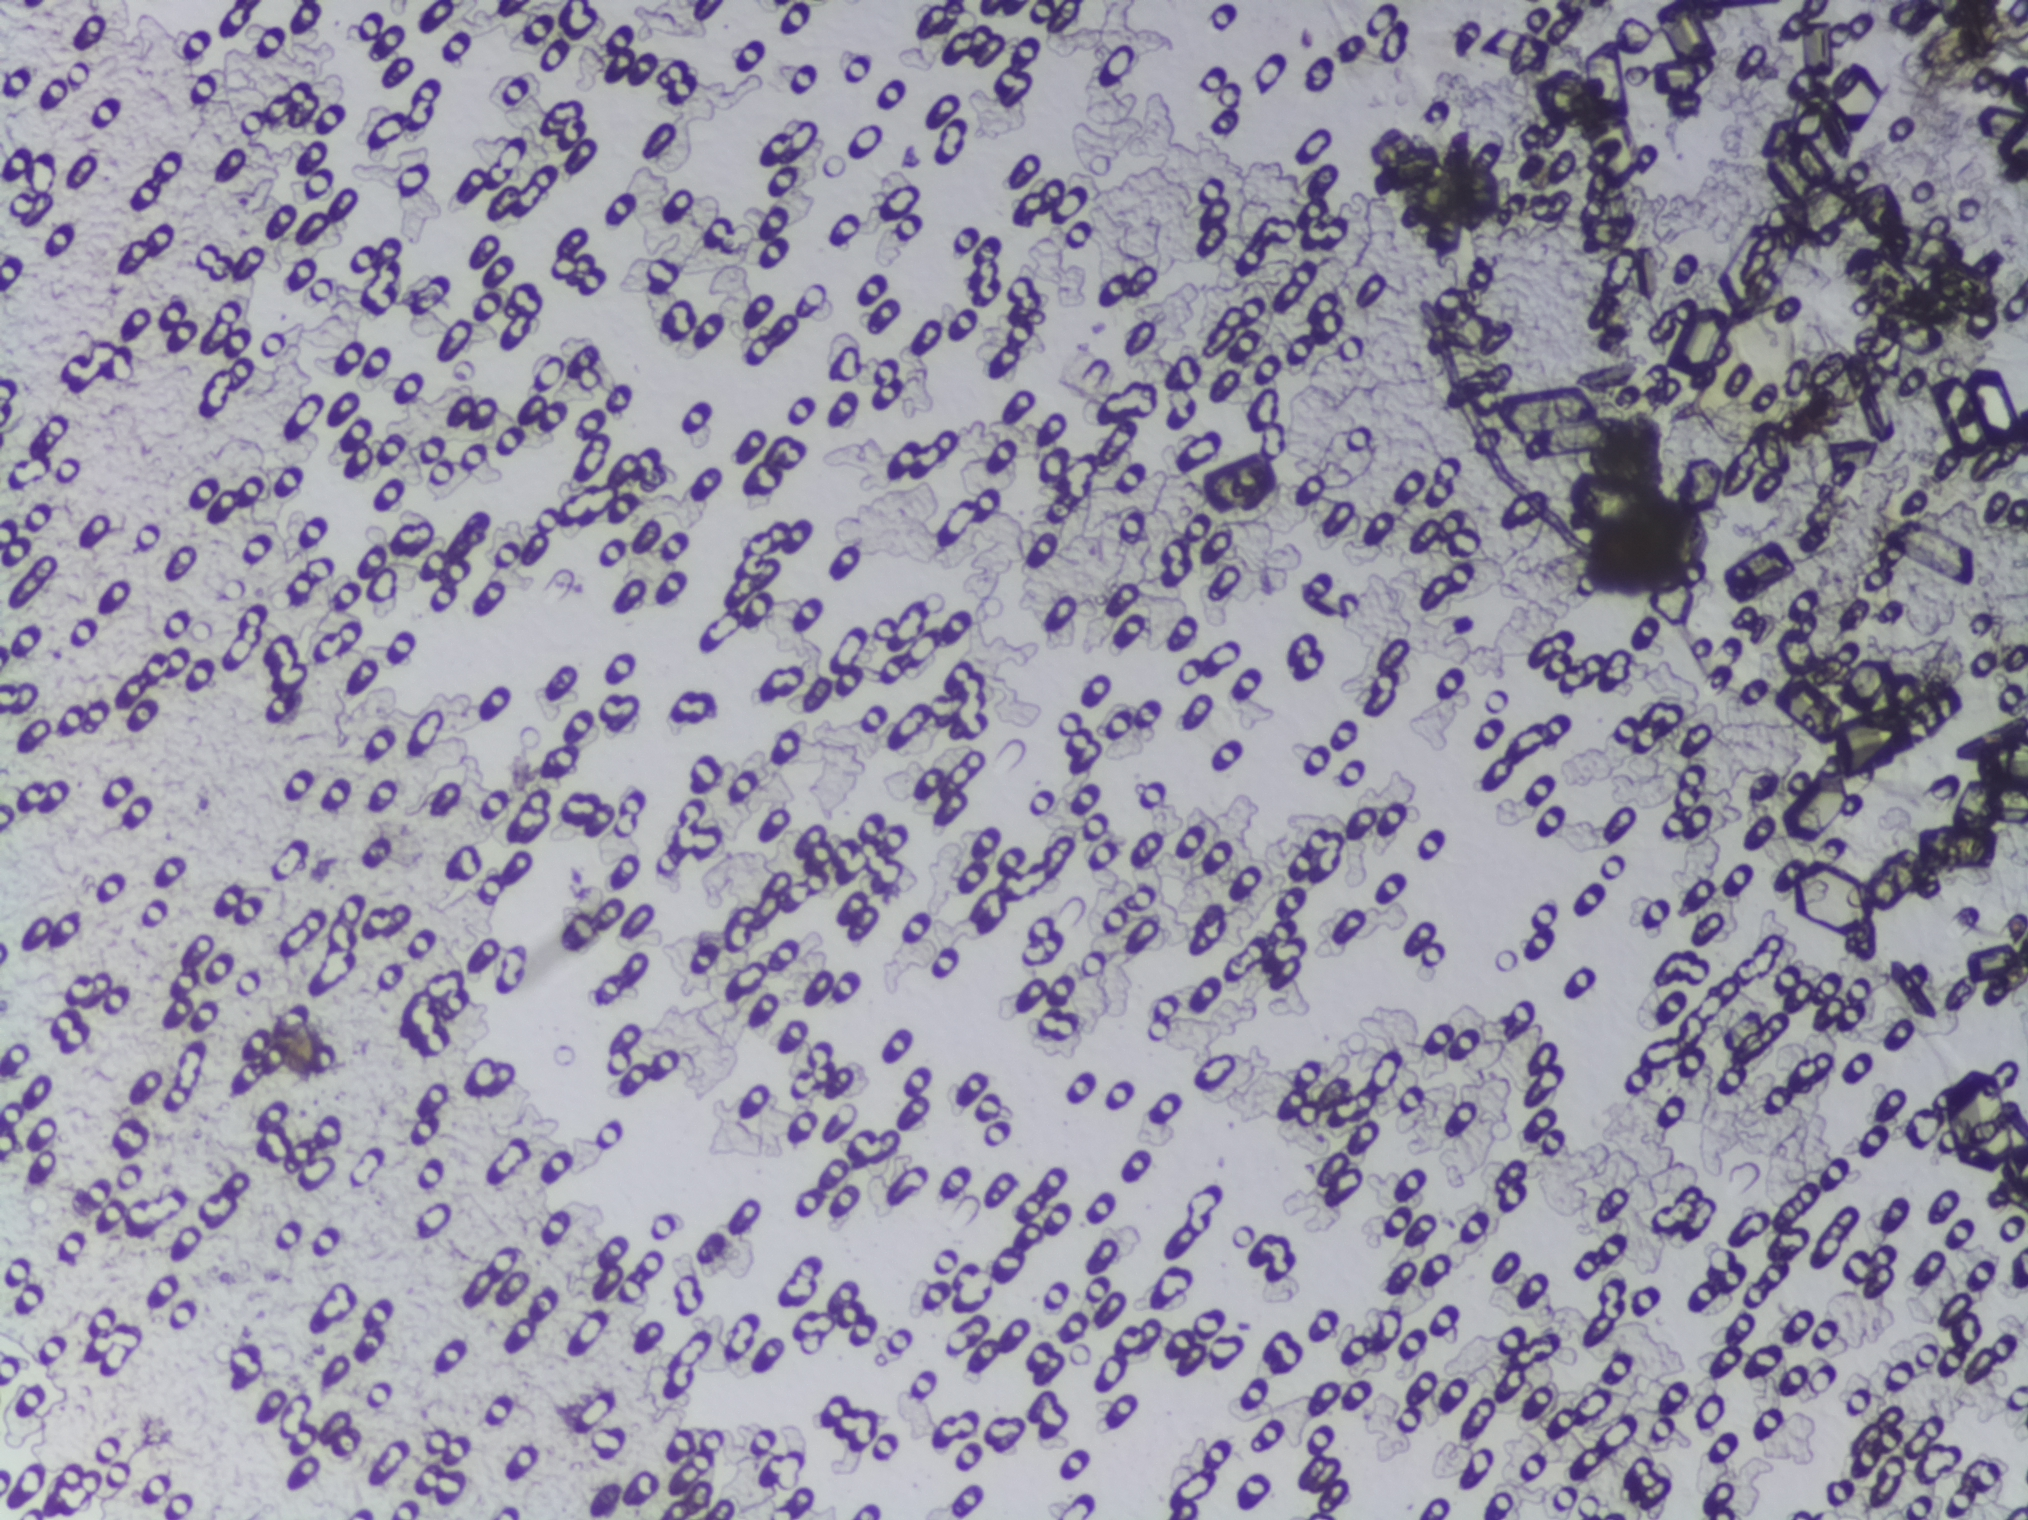
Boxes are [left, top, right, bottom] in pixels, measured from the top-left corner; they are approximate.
Schistosoma eggs are outlined in one area of this image: [1671, 297, 1811, 458]. An outlined area can hold more than one egg.
One field of view of a urine filter membrane, 4× objective, 2028 × 1520 pixels.